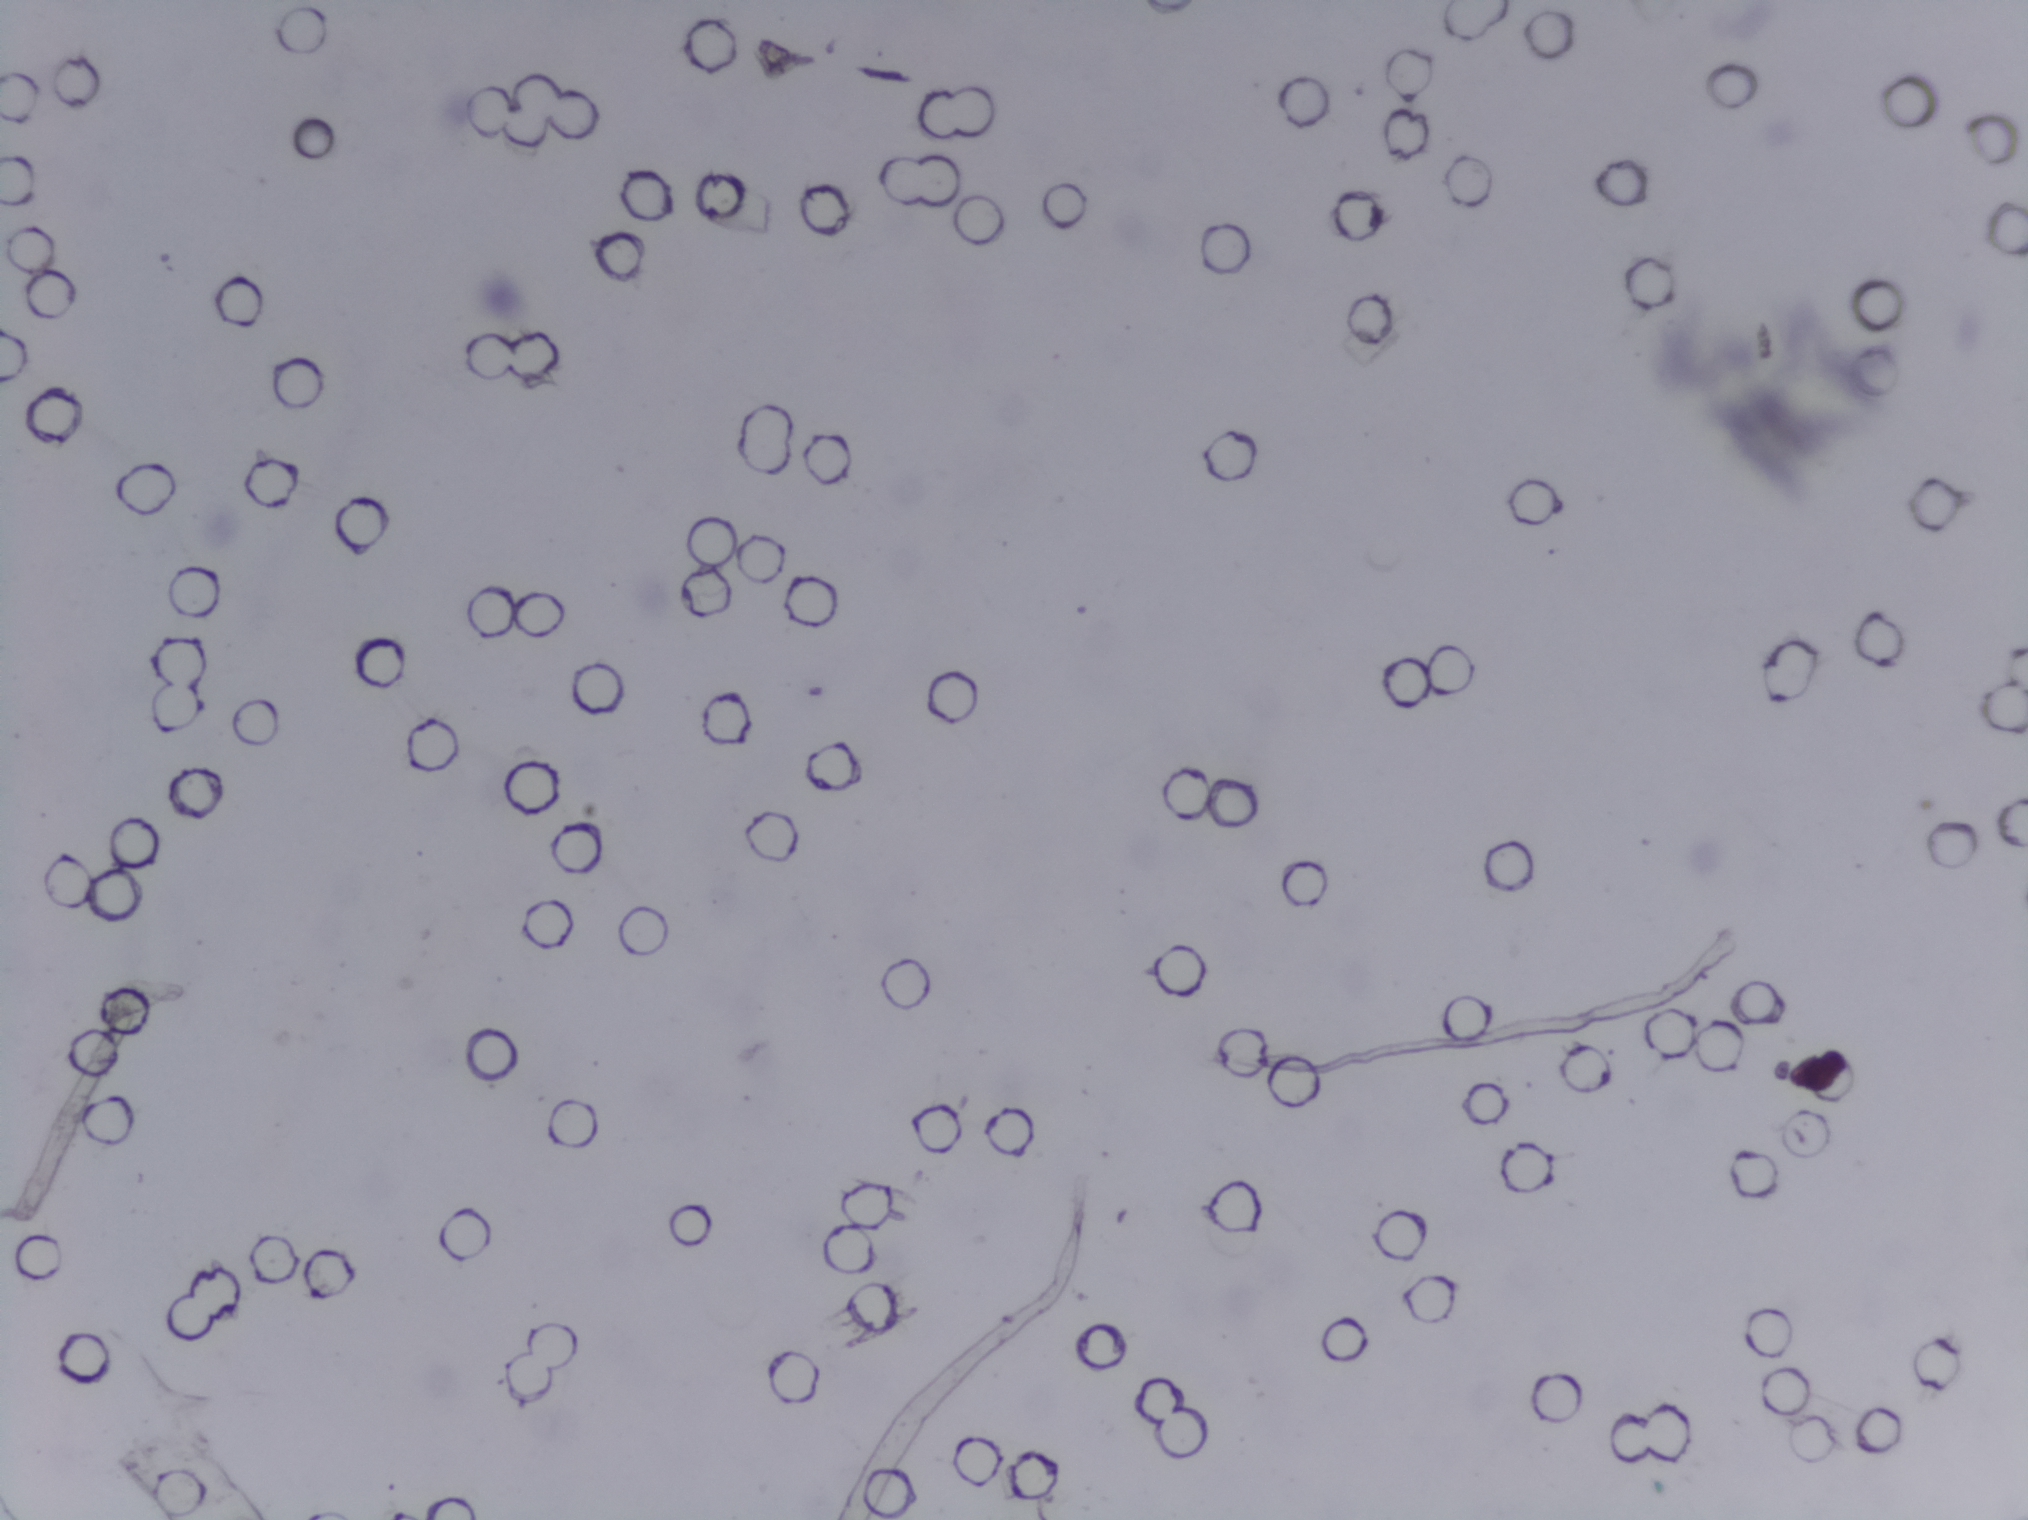
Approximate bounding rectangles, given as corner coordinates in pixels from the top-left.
The expert annotation outlines no Schistosoma egg in this image.
Urine filter membrane photographed through a 4× microscope objective.